Urine filtration membrane under a 4× objective, photographed by an automated digital microscope. The field of view is about 1.5 mm × 1.1 mm.
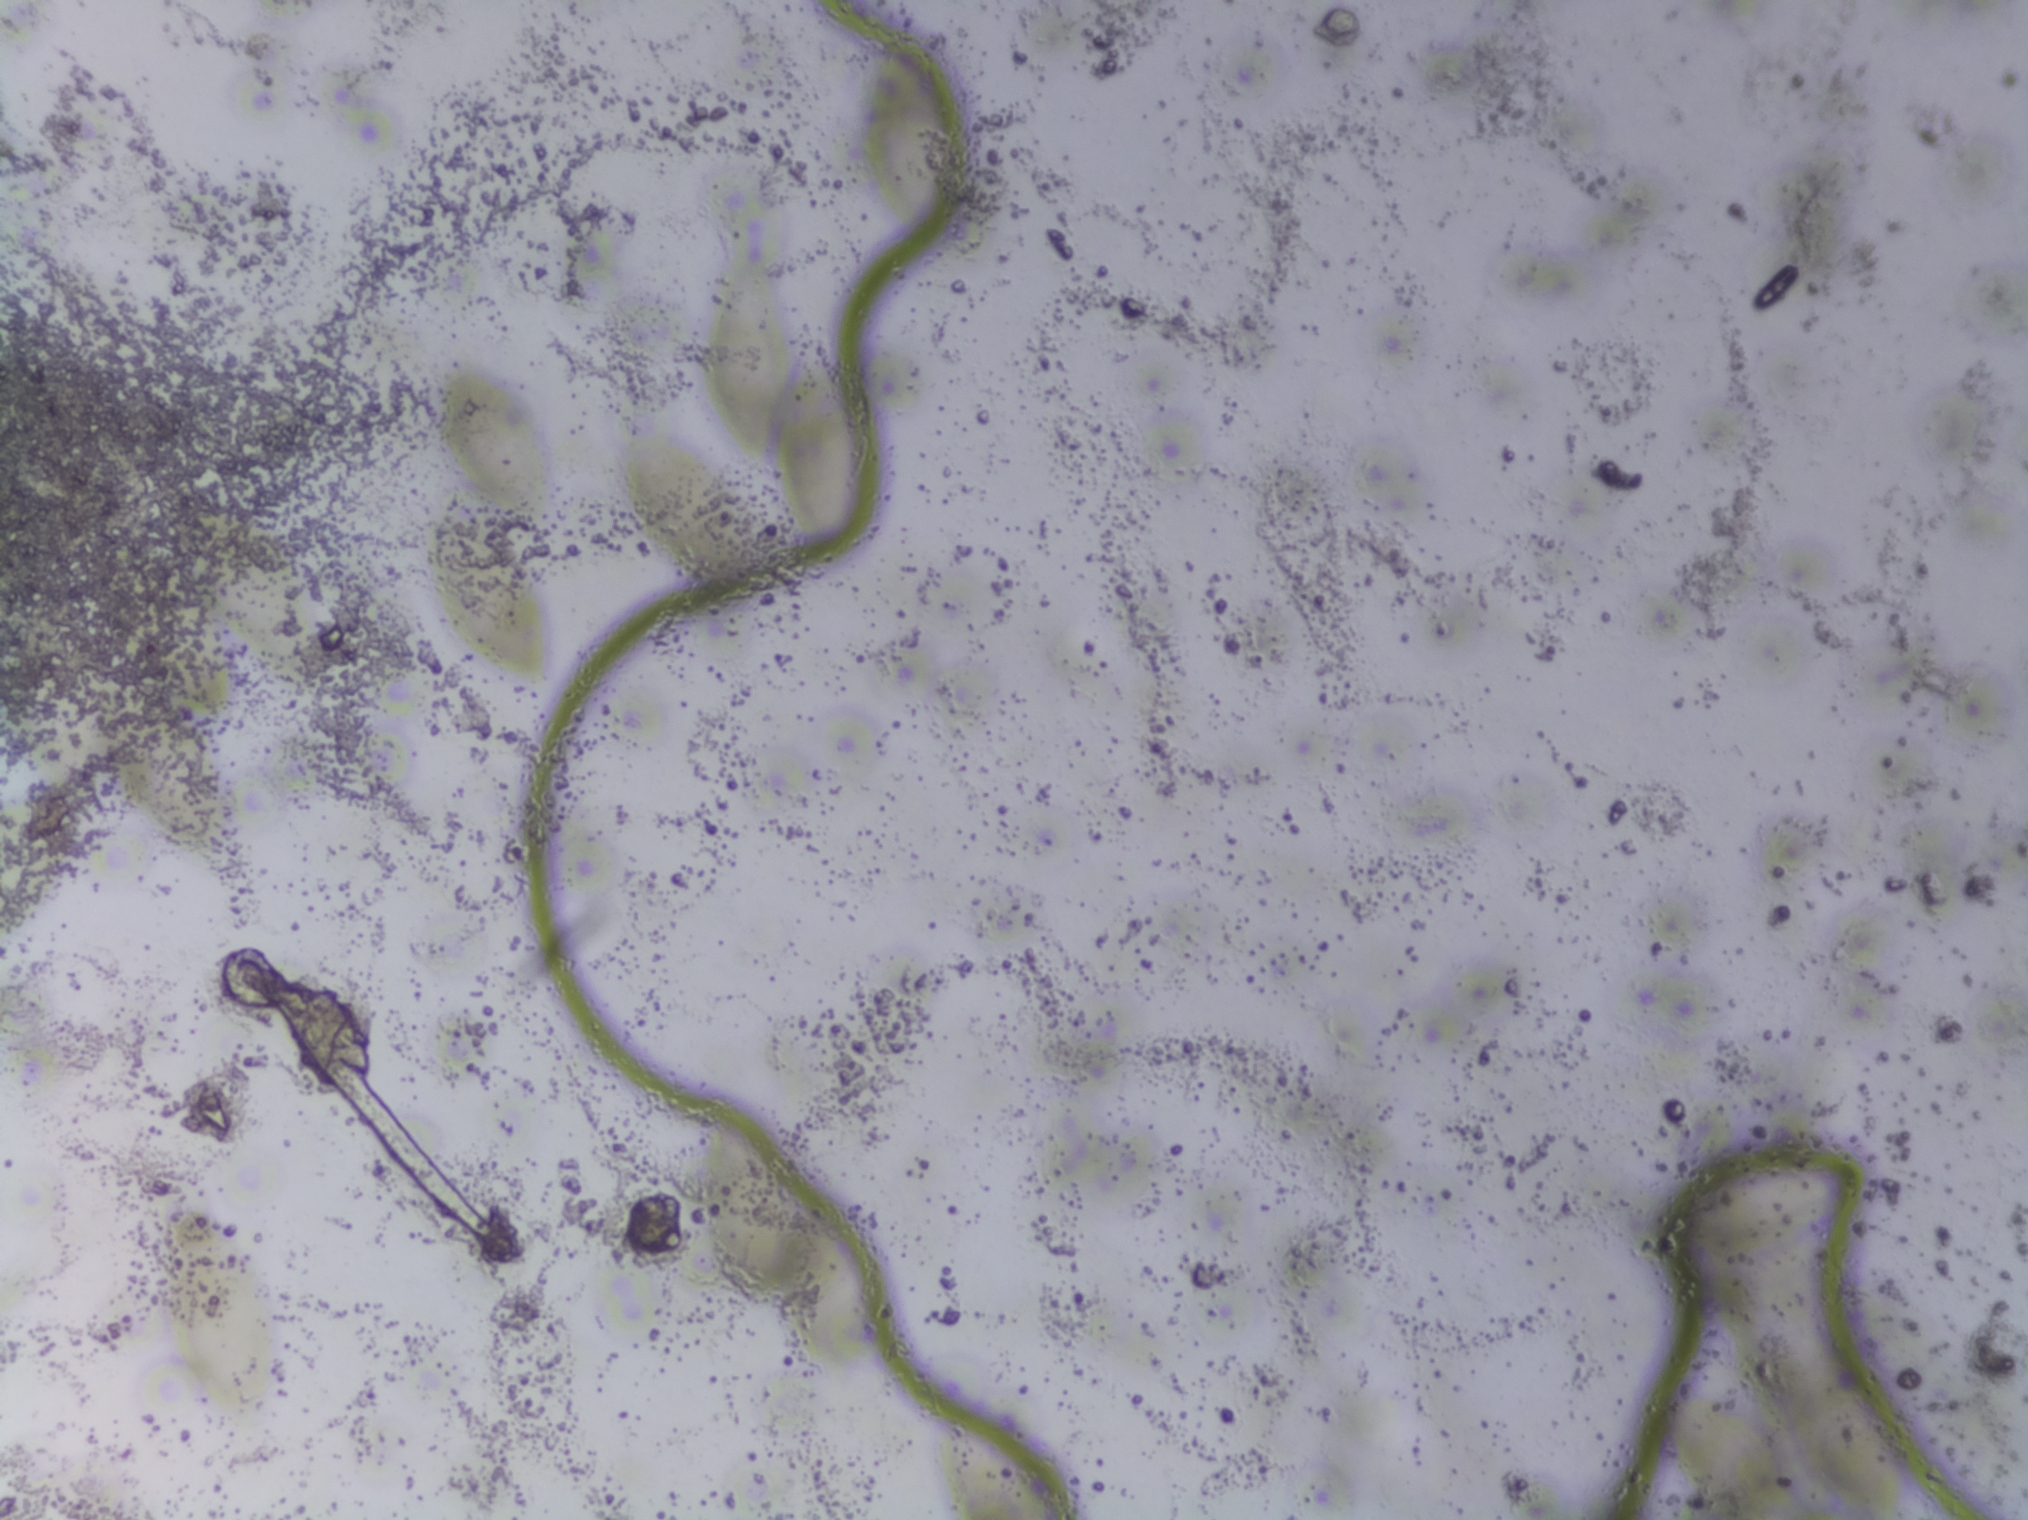
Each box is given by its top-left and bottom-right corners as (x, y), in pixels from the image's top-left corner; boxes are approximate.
The expert annotation marks no Schistosoma egg in this field of view.